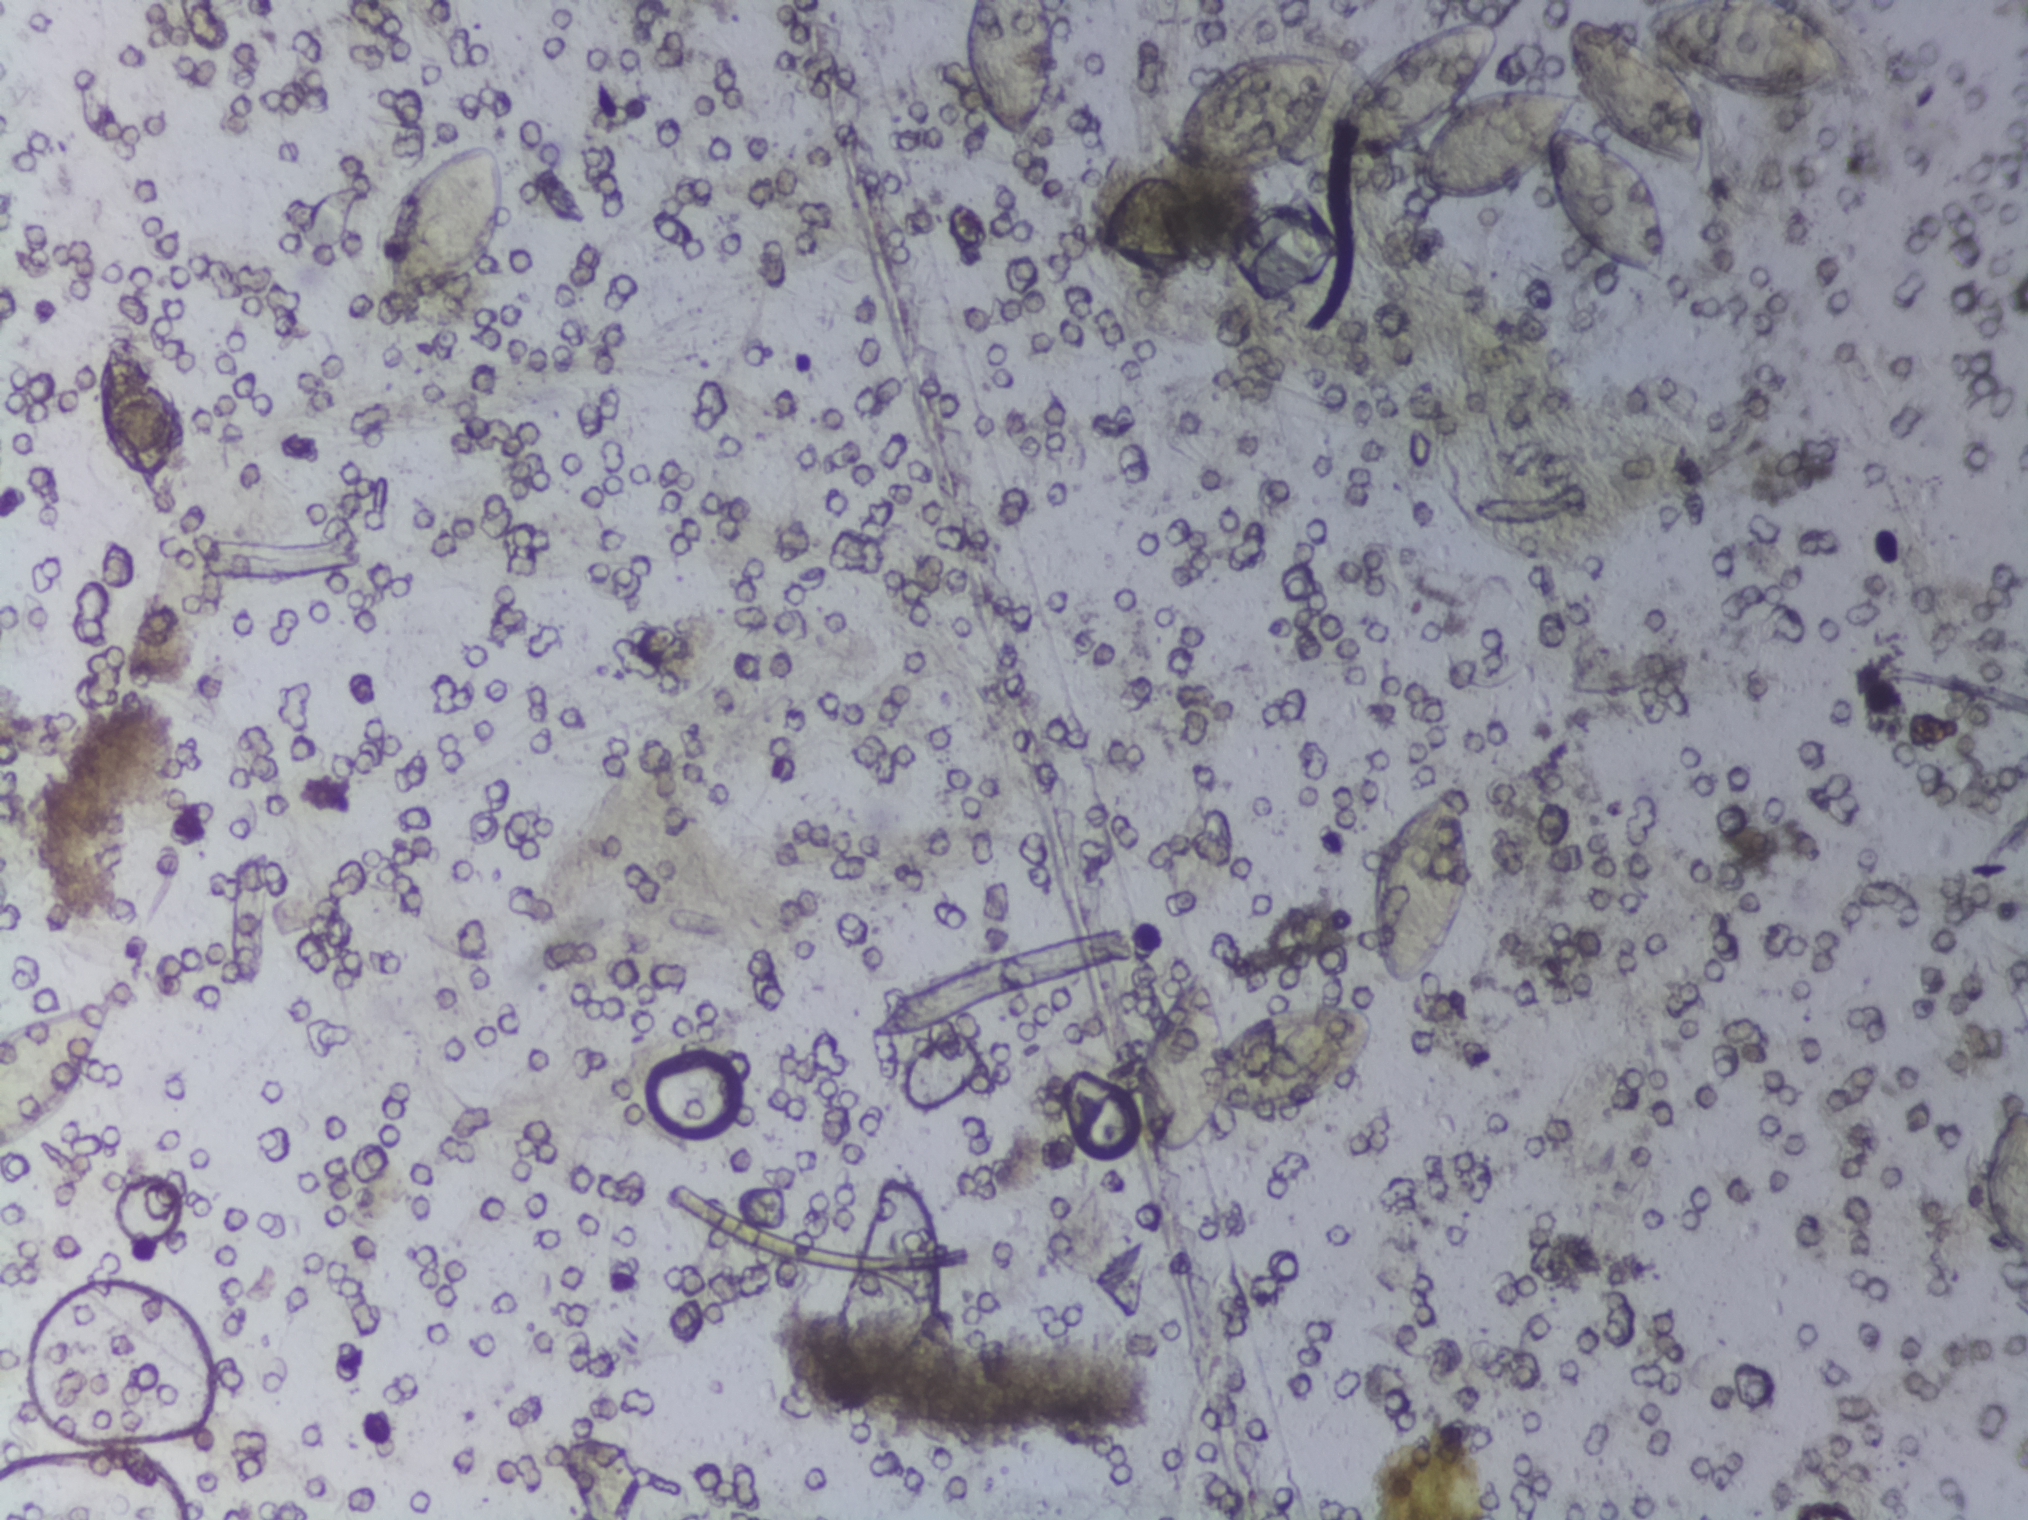
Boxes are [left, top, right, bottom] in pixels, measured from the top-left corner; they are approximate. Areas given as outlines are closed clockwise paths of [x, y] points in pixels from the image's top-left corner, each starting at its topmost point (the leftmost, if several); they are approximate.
Schistosoma eggs are outlined in eight areas of this image, listed from left to right: box [0, 997, 120, 1150] (reaching the left edge of the frame); box [96, 335, 172, 479]; box [376, 143, 506, 313]; box [961, 0, 1055, 144] (reaching the top edge of the frame); box [1130, 966, 1376, 1157]; outline [1659, 0], [1795, 3], [1848, 52], [1856, 75], [1794, 106], [1734, 98], [1691, 80], [1708, 134], [1704, 173], [1638, 151], [1580, 103], [1569, 122], [1603, 134], [1649, 176], [1666, 241], [1666, 271], [1658, 284], [1608, 264], [1570, 231], [1553, 202], [1547, 161], [1502, 193], [1459, 201], [1421, 187], [1421, 145], [1389, 156], [1333, 156], [1320, 130], [1294, 161], [1246, 177], [1183, 165], [1169, 150], [1169, 128], [1181, 103], [1228, 65], [1263, 54], [1338, 57], [1338, 96], [1403, 40], [1465, 20], [1491, 21], [1502, 37], [1477, 89], [1513, 85], [1579, 93], [1568, 26], [1593, 18], [1662, 51], [1643, 19] (a cluster of eggs; reaching the top edge of the frame); box [1364, 783, 1471, 987]; box [1974, 1104, 2027, 1270] (reaching the right edge of the frame). A single outlined area may contain several eggs.
Photograph from an automated digital microscope: urine filter membrane, 4× objective.